One field of view of a urine filter membrane, 4× objective, 2028 × 1520 pixels.
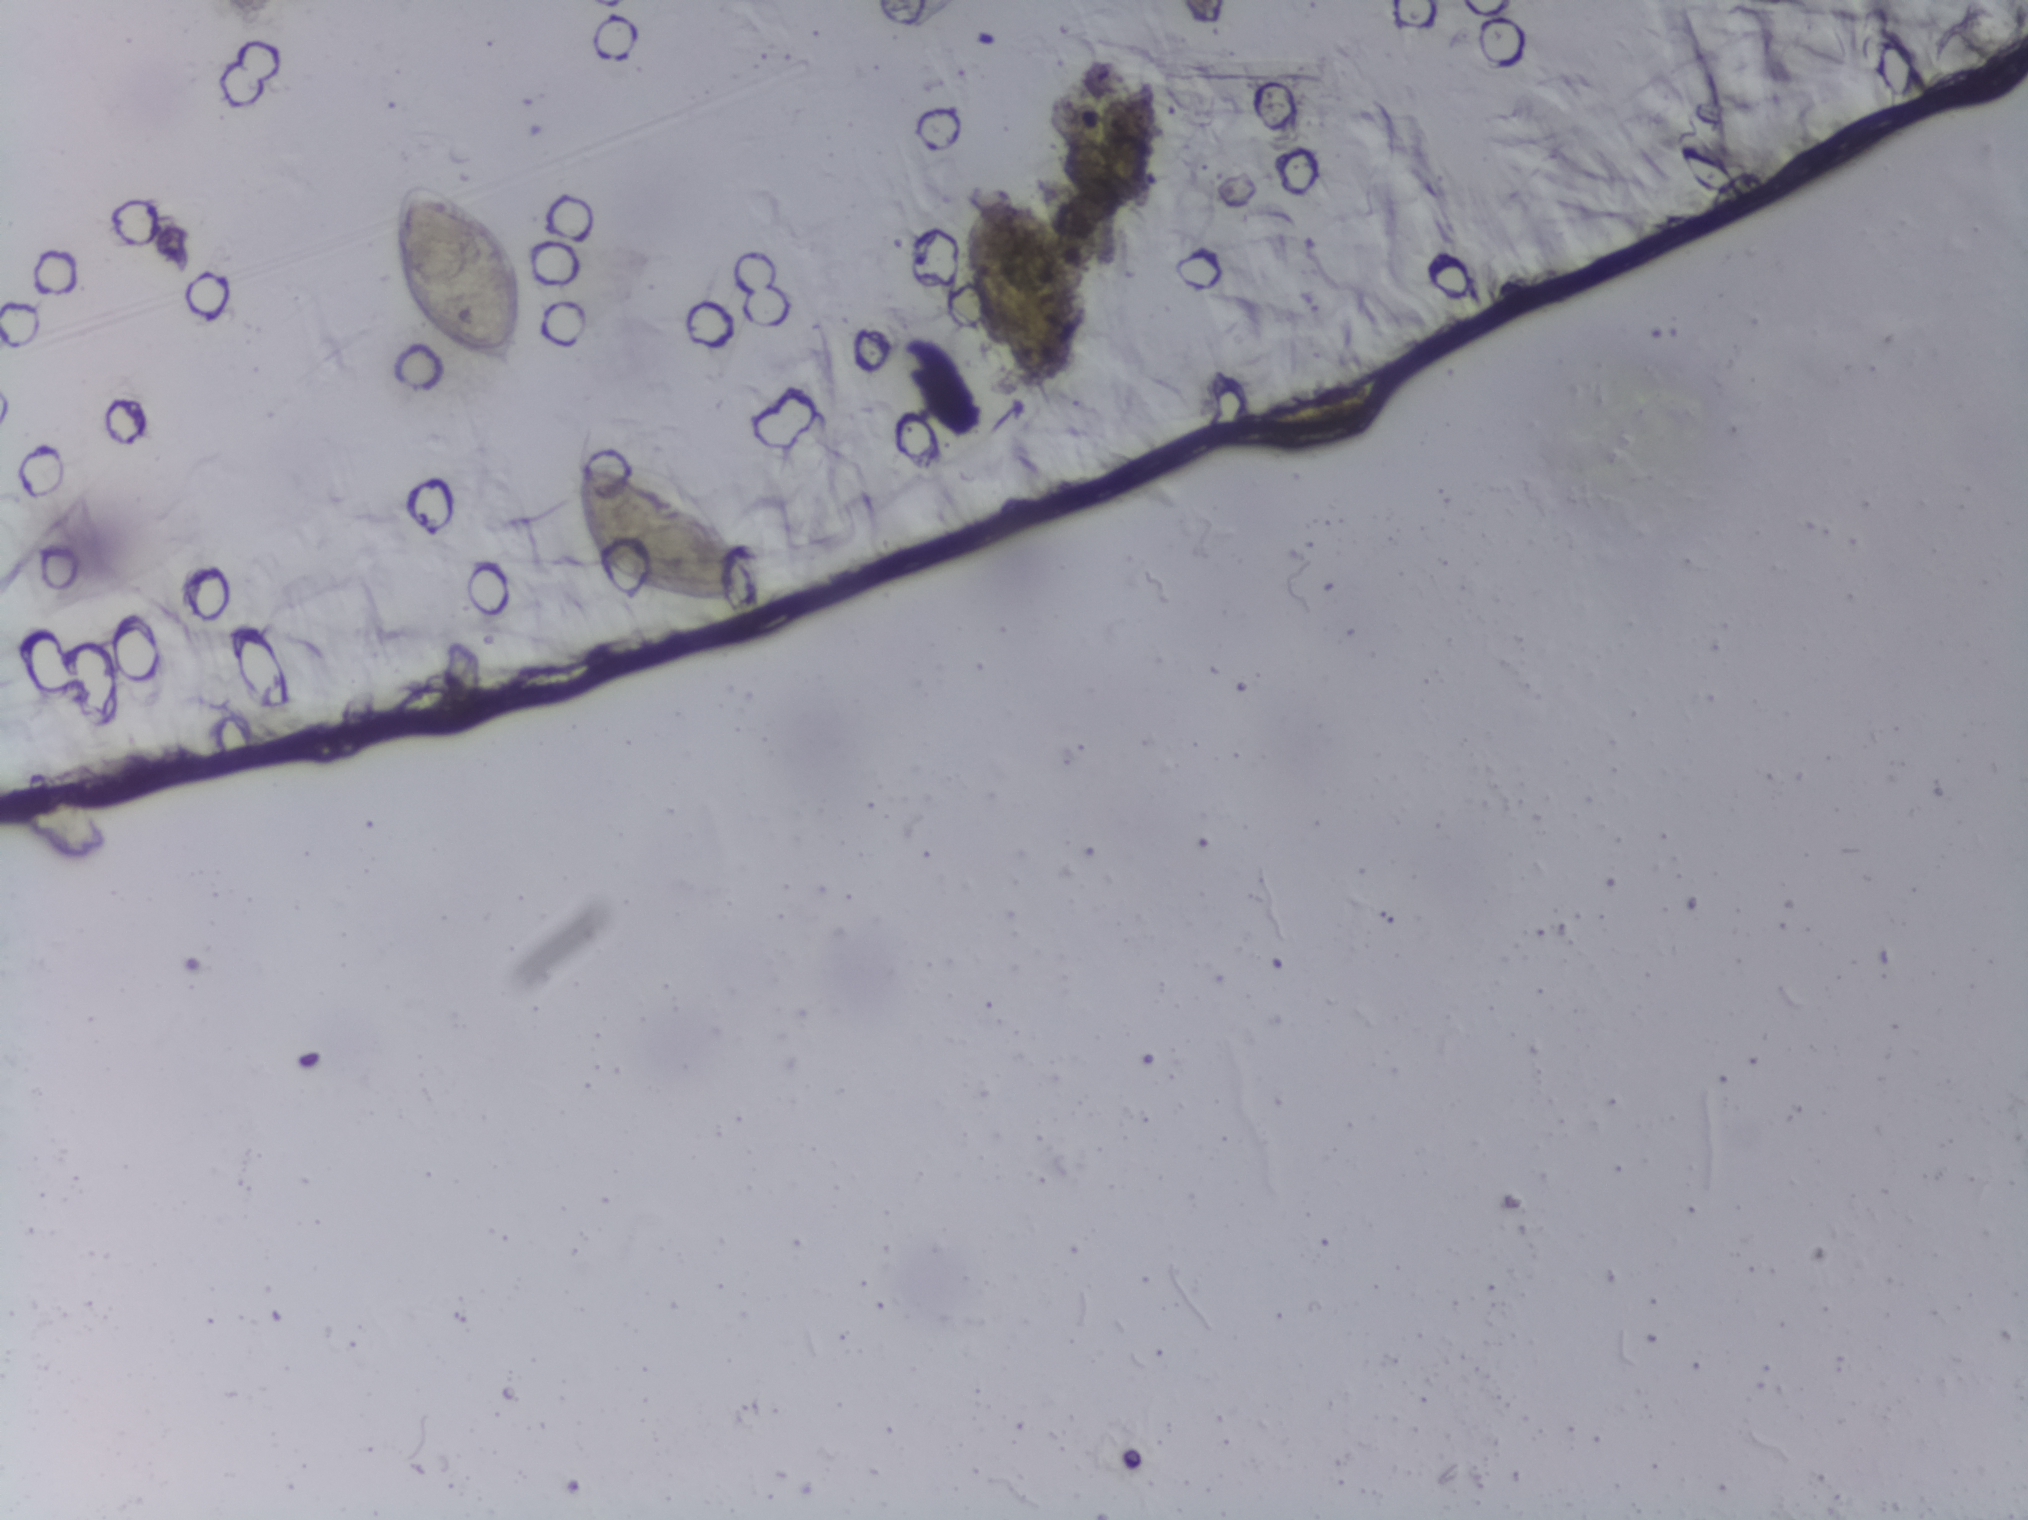
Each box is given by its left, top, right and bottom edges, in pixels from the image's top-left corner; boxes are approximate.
Two areas of this image are outlined as Schistosoma eggs, from left to right: (left=384, top=175, right=531, bottom=378) and (left=566, top=449, right=769, bottom=611). Eggs that touch can end up inside the same outlined area.